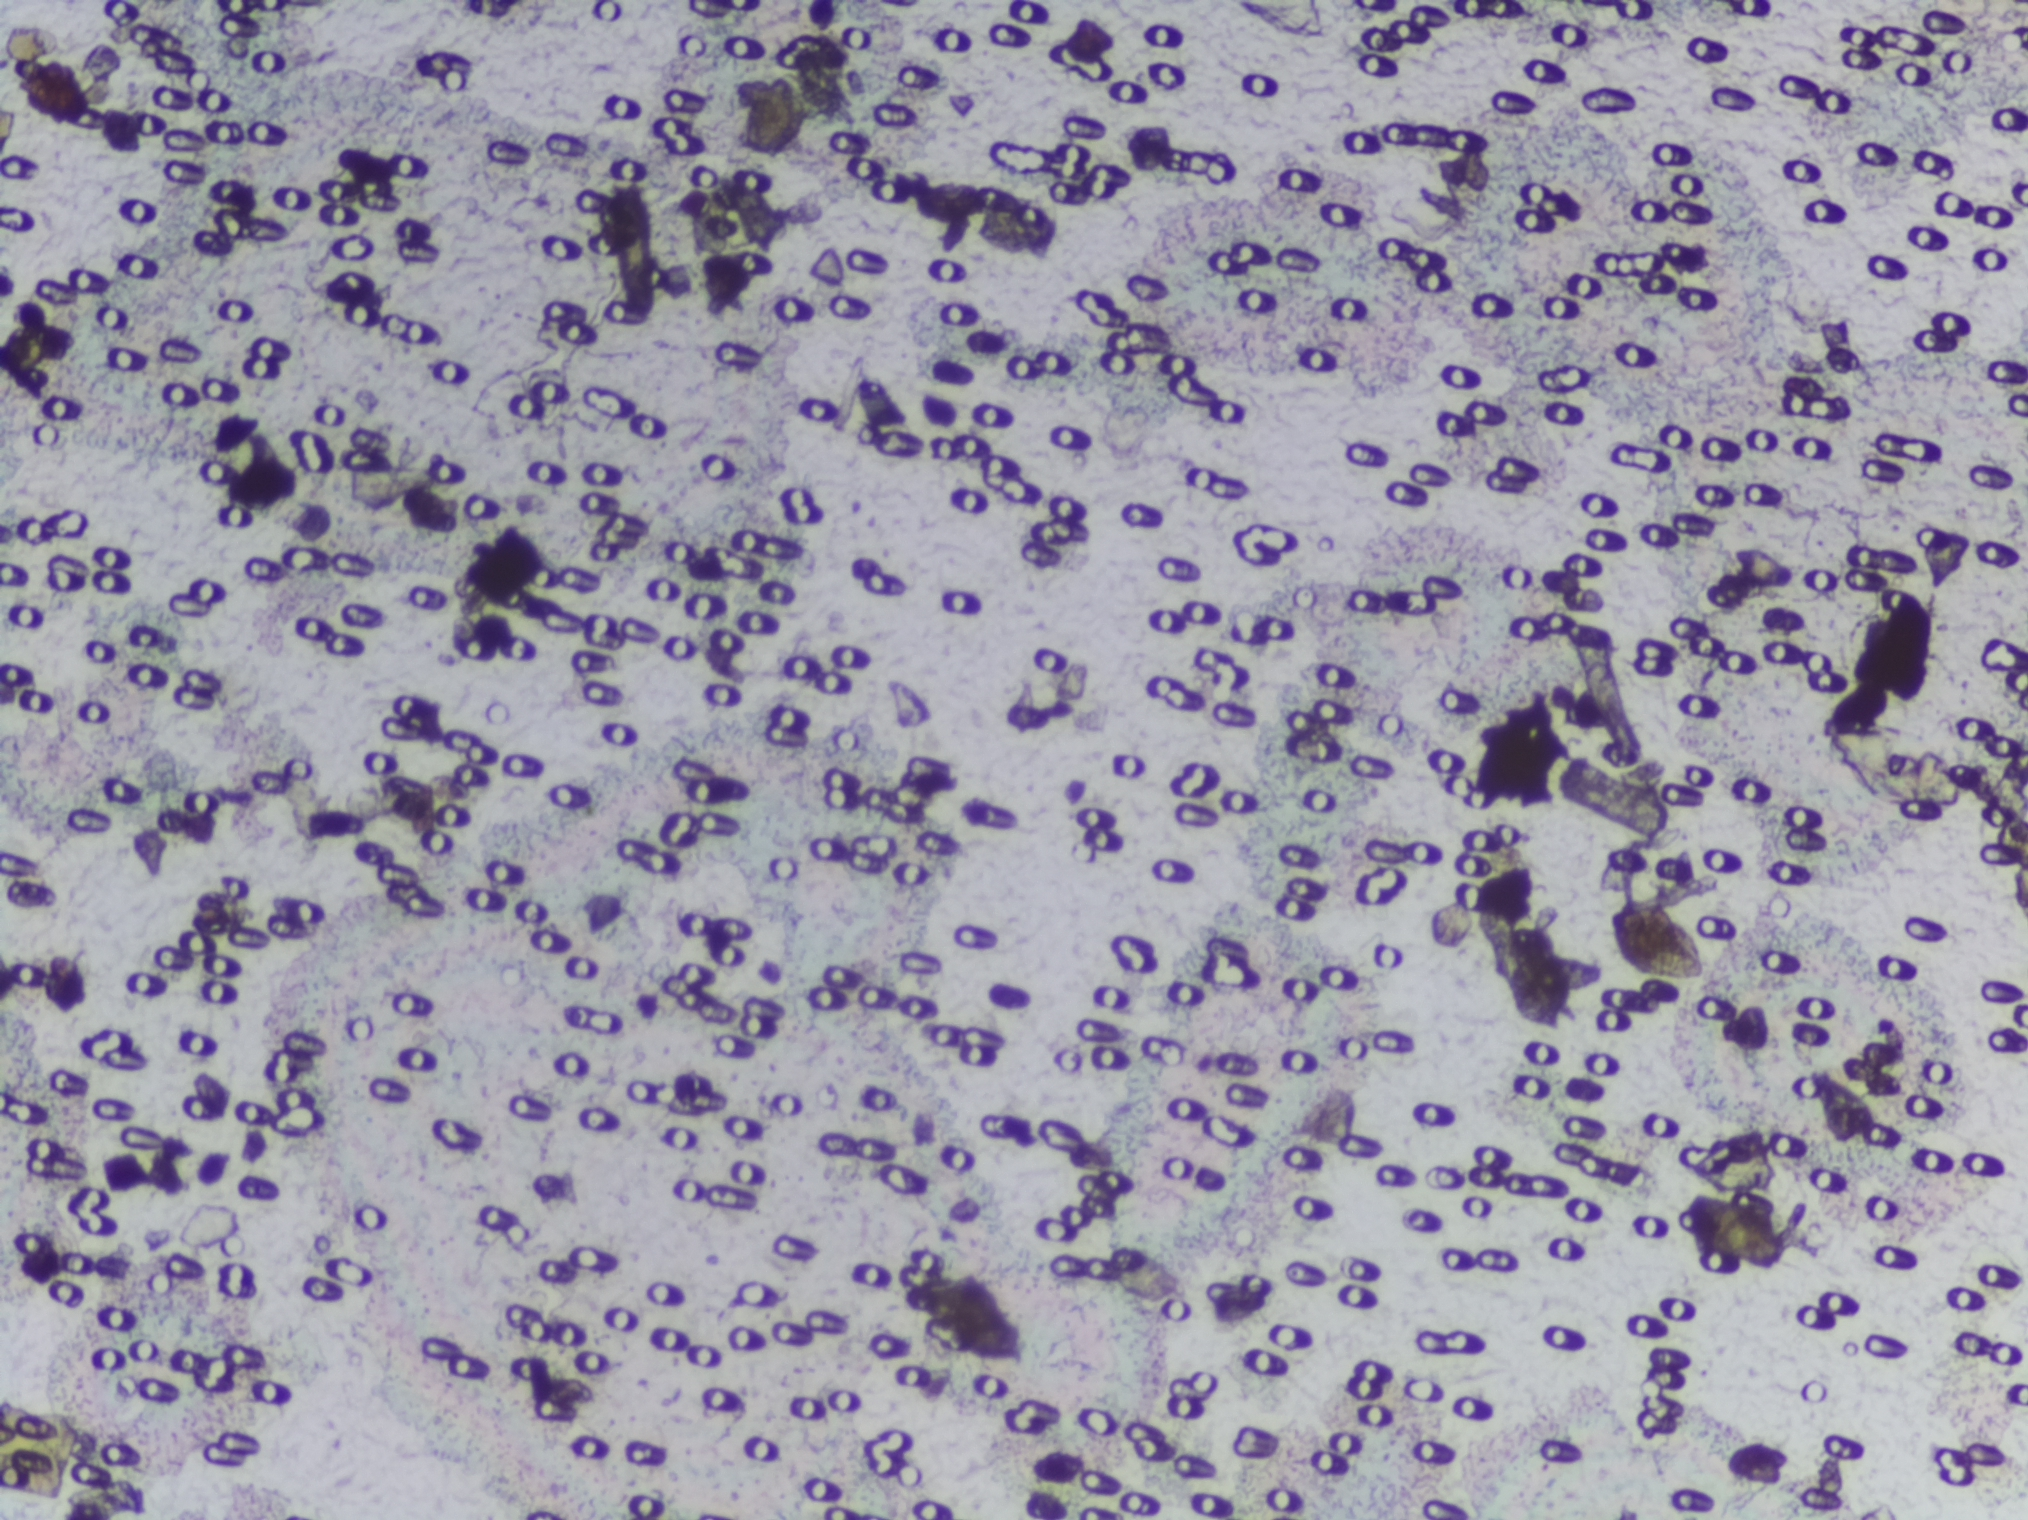
One field of view of a urine filter membrane, 4× objective, 2028 × 1520 pixels. The field of view is about 1.5 mm × 1.1 mm.
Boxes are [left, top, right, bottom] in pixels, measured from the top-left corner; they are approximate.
The expert annotation outlines no Schistosoma egg in this image.